Urine filter membrane photographed through a 4× microscope objective. The field of view is about 1.5 mm × 1.1 mm.
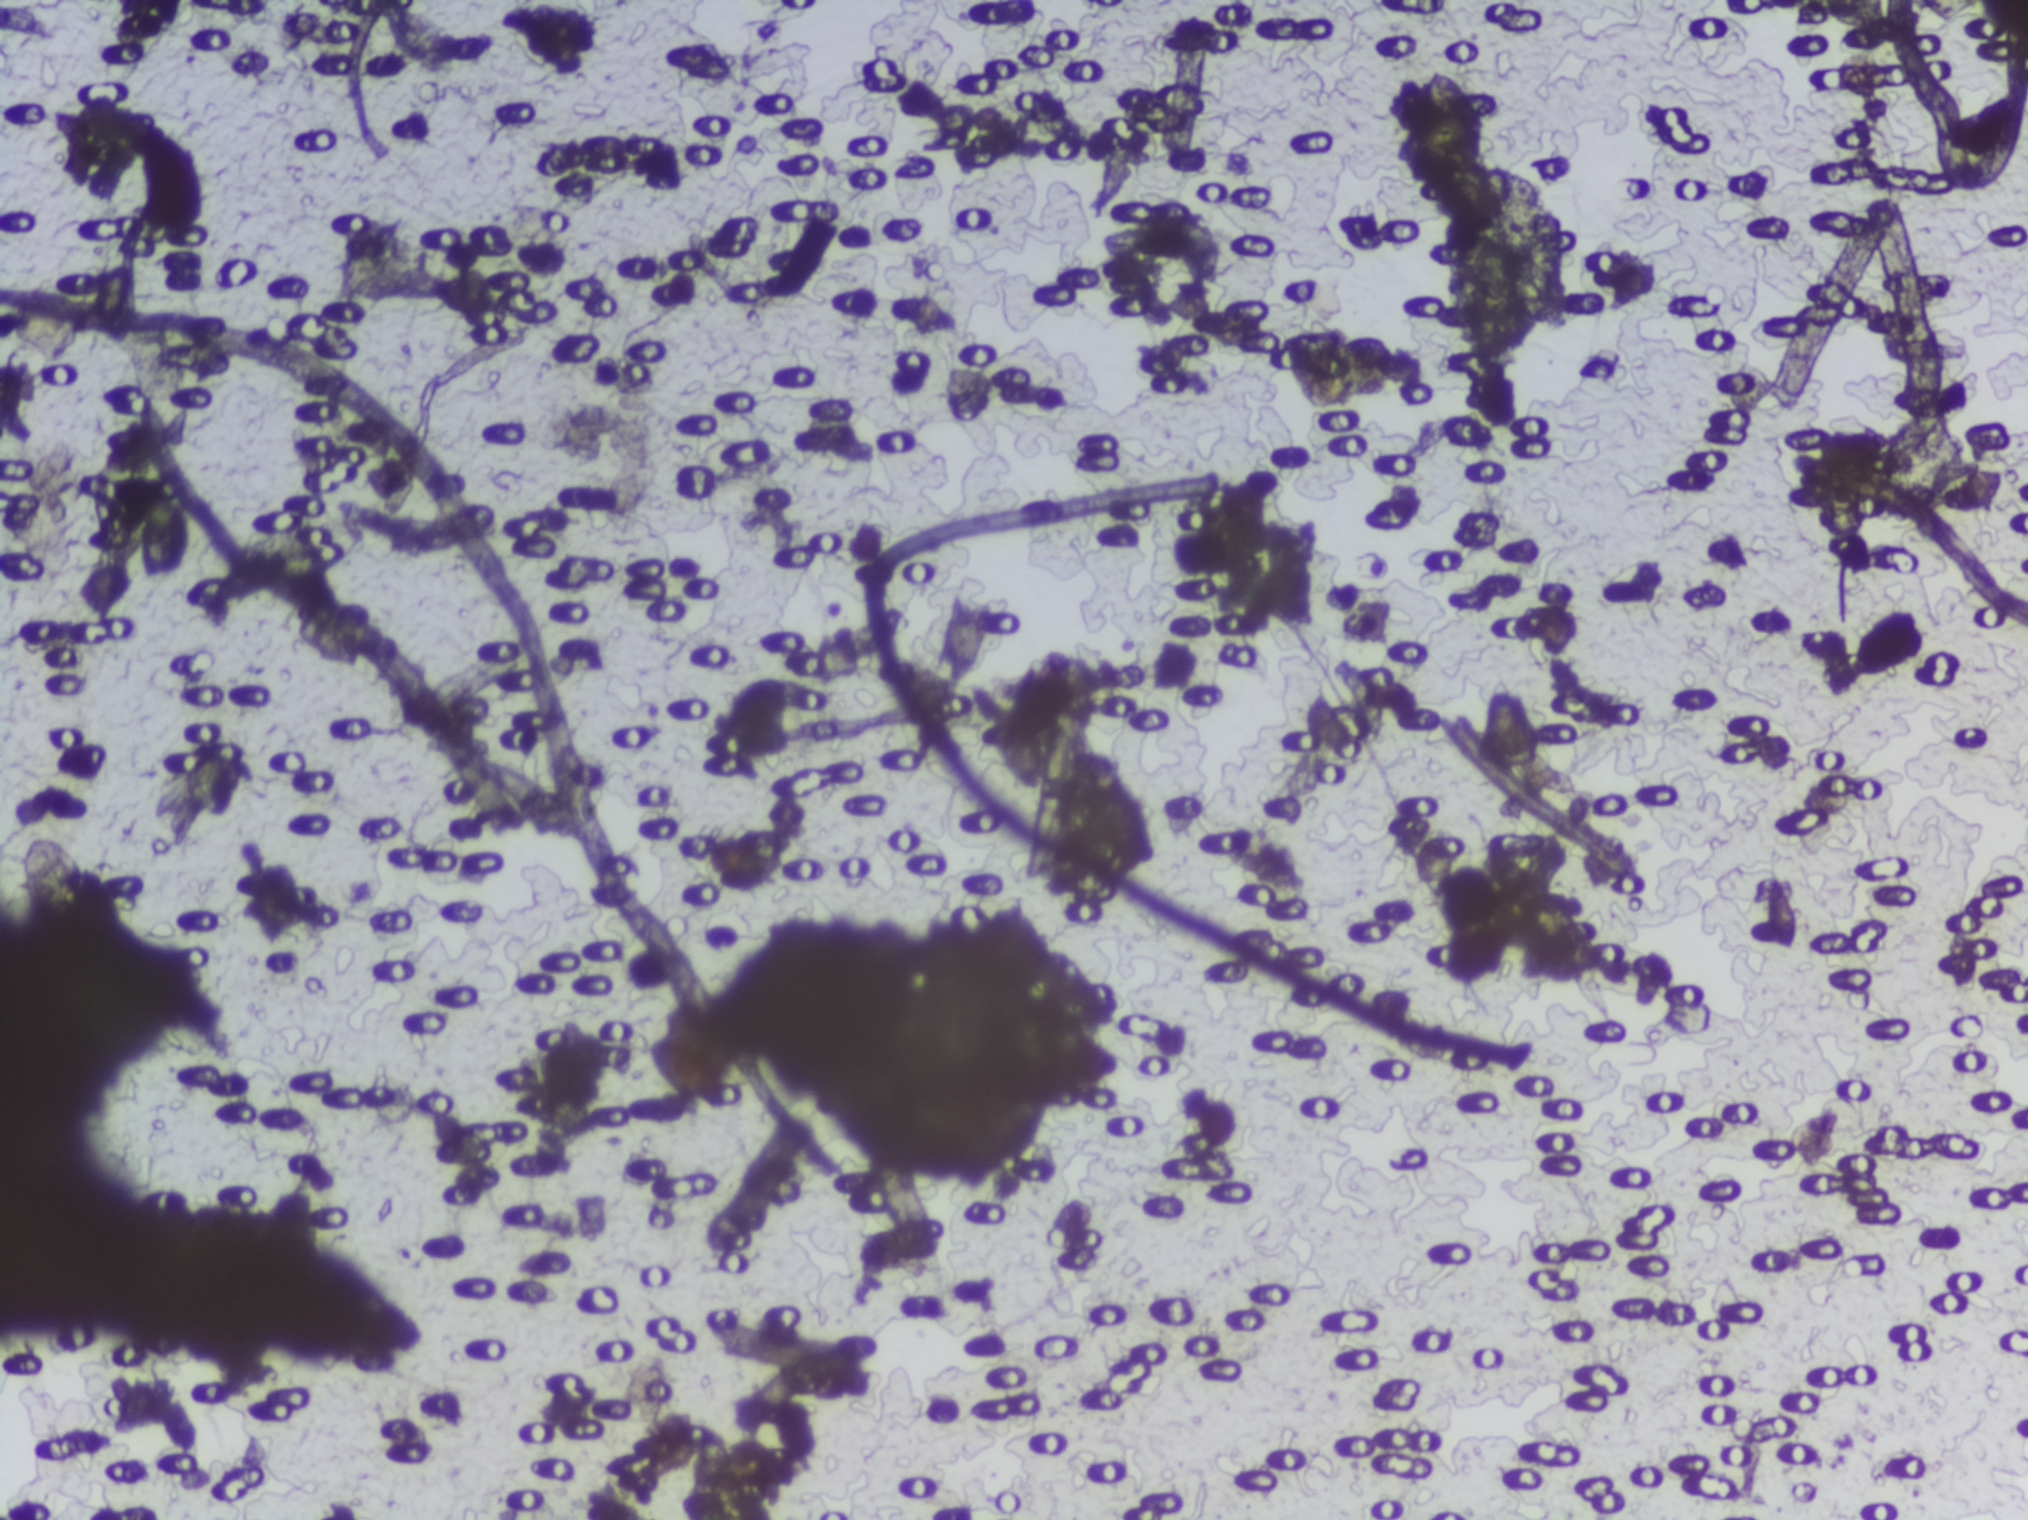
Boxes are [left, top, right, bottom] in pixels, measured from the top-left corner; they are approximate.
The expert annotation outlines no Schistosoma egg in this image.